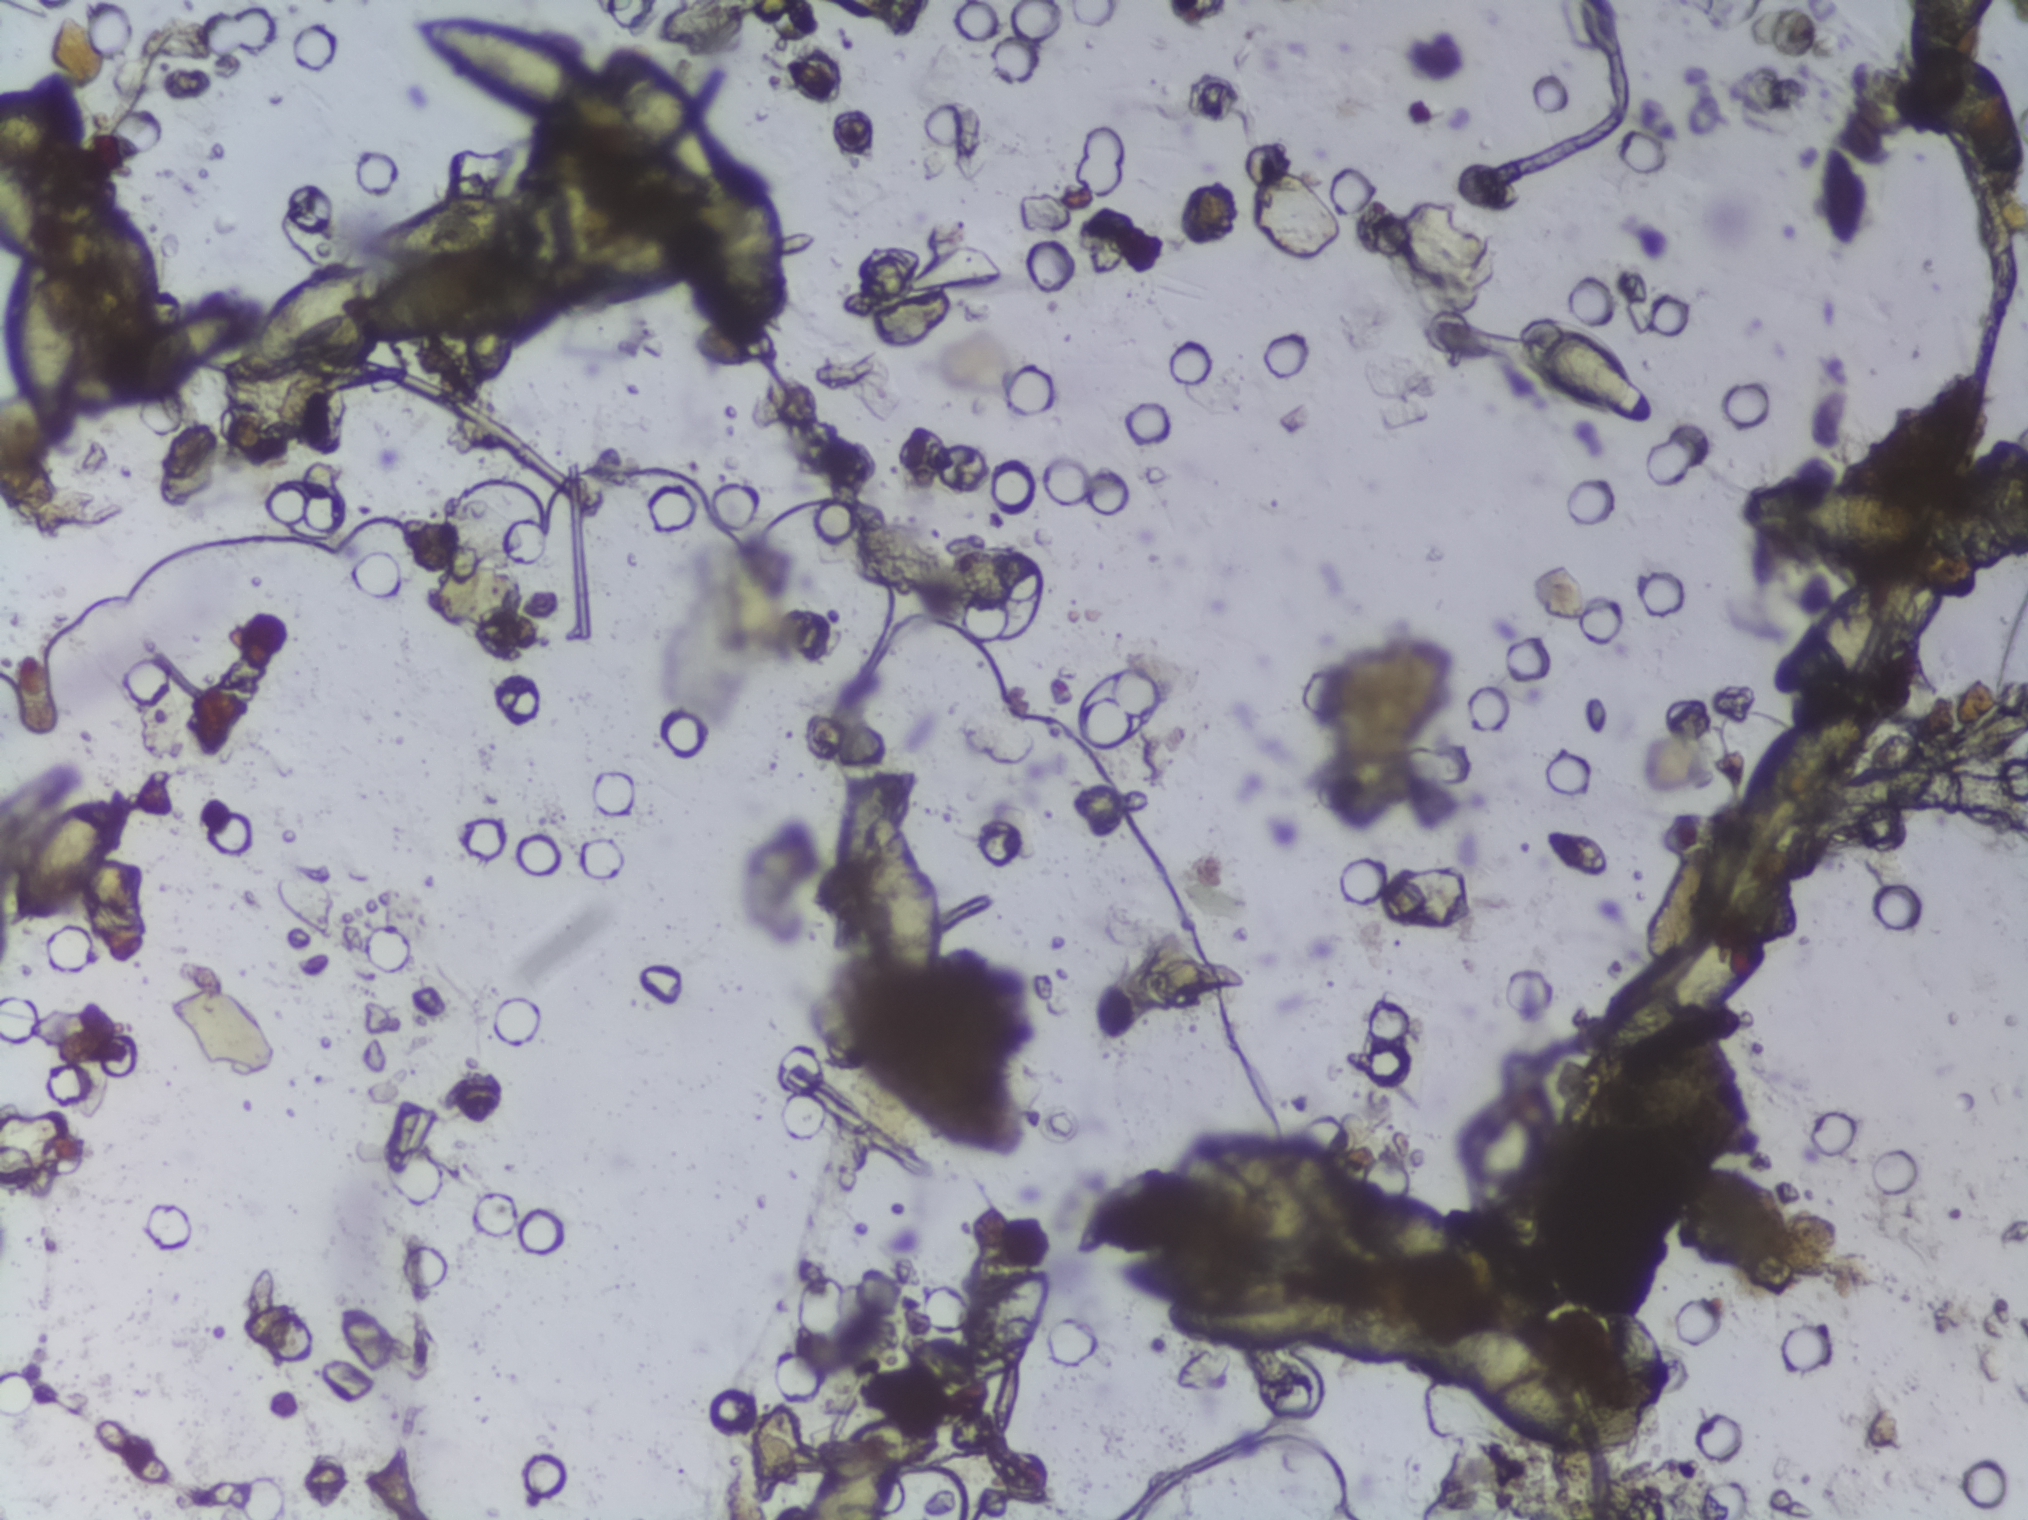
Urine filtration membrane under a 4× objective, photographed by an automated digital microscope. The image covers about 1.5 × 1.1 mm of the membrane.
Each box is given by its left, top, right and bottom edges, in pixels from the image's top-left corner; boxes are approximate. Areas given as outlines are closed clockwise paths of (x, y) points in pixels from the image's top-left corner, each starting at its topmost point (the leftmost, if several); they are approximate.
Schistosoma eggs are outlined in 14 areas of this image, listed from left to right: outline (0, 139), (28, 162), (54, 236), (67, 240), (86, 266), (90, 355), (110, 332), (210, 294), (241, 299), (258, 322), (297, 271), (353, 255), (360, 234), (418, 197), (534, 195), (548, 216), (543, 231), (521, 250), (546, 272), (510, 318), (451, 340), (401, 348), (362, 346), (352, 336), (274, 380), (230, 373), (255, 323), (173, 395), (110, 425), (75, 425), (55, 451), (37, 439), (0, 361), (7, 293), (19, 256), (0, 237) (a cluster of eggs; reaching the left edge of the frame); box (left=7, top=784, right=135, bottom=928); outline (423, 9), (474, 9), (504, 17), (597, 71), (608, 36), (630, 39), (689, 90), (725, 160), (743, 152), (758, 162), (796, 238), (797, 264), (771, 349), (756, 370), (720, 370), (692, 303), (682, 228), (697, 190), (626, 142), (576, 141), (492, 112), (421, 51), (405, 17); box (left=797, top=1420, right=941, bottom=1519) (reaching the bottom edge of the frame); box (left=851, top=815, right=946, bottom=1001); box (left=967, top=1268, right=1053, bottom=1381); box (left=1116, top=1226, right=1354, bottom=1354); box (left=1477, top=1308, right=1671, bottom=1448); box (left=1512, top=317, right=1654, bottom=429); box (left=1581, top=934, right=1775, bottom=1050); box (left=1735, top=479, right=1934, bottom=563); box (left=1735, top=706, right=1870, bottom=818); box (left=1772, top=565, right=1939, bottom=691); box (left=1909, top=0, right=2027, bottom=187) (reaching the top and right edges of the frame). About 8.3% of the image's pixels are marked (the marked pixels themselves, not the boxes and the outlines around them). Eggs that touch can end up inside the same outlined area.